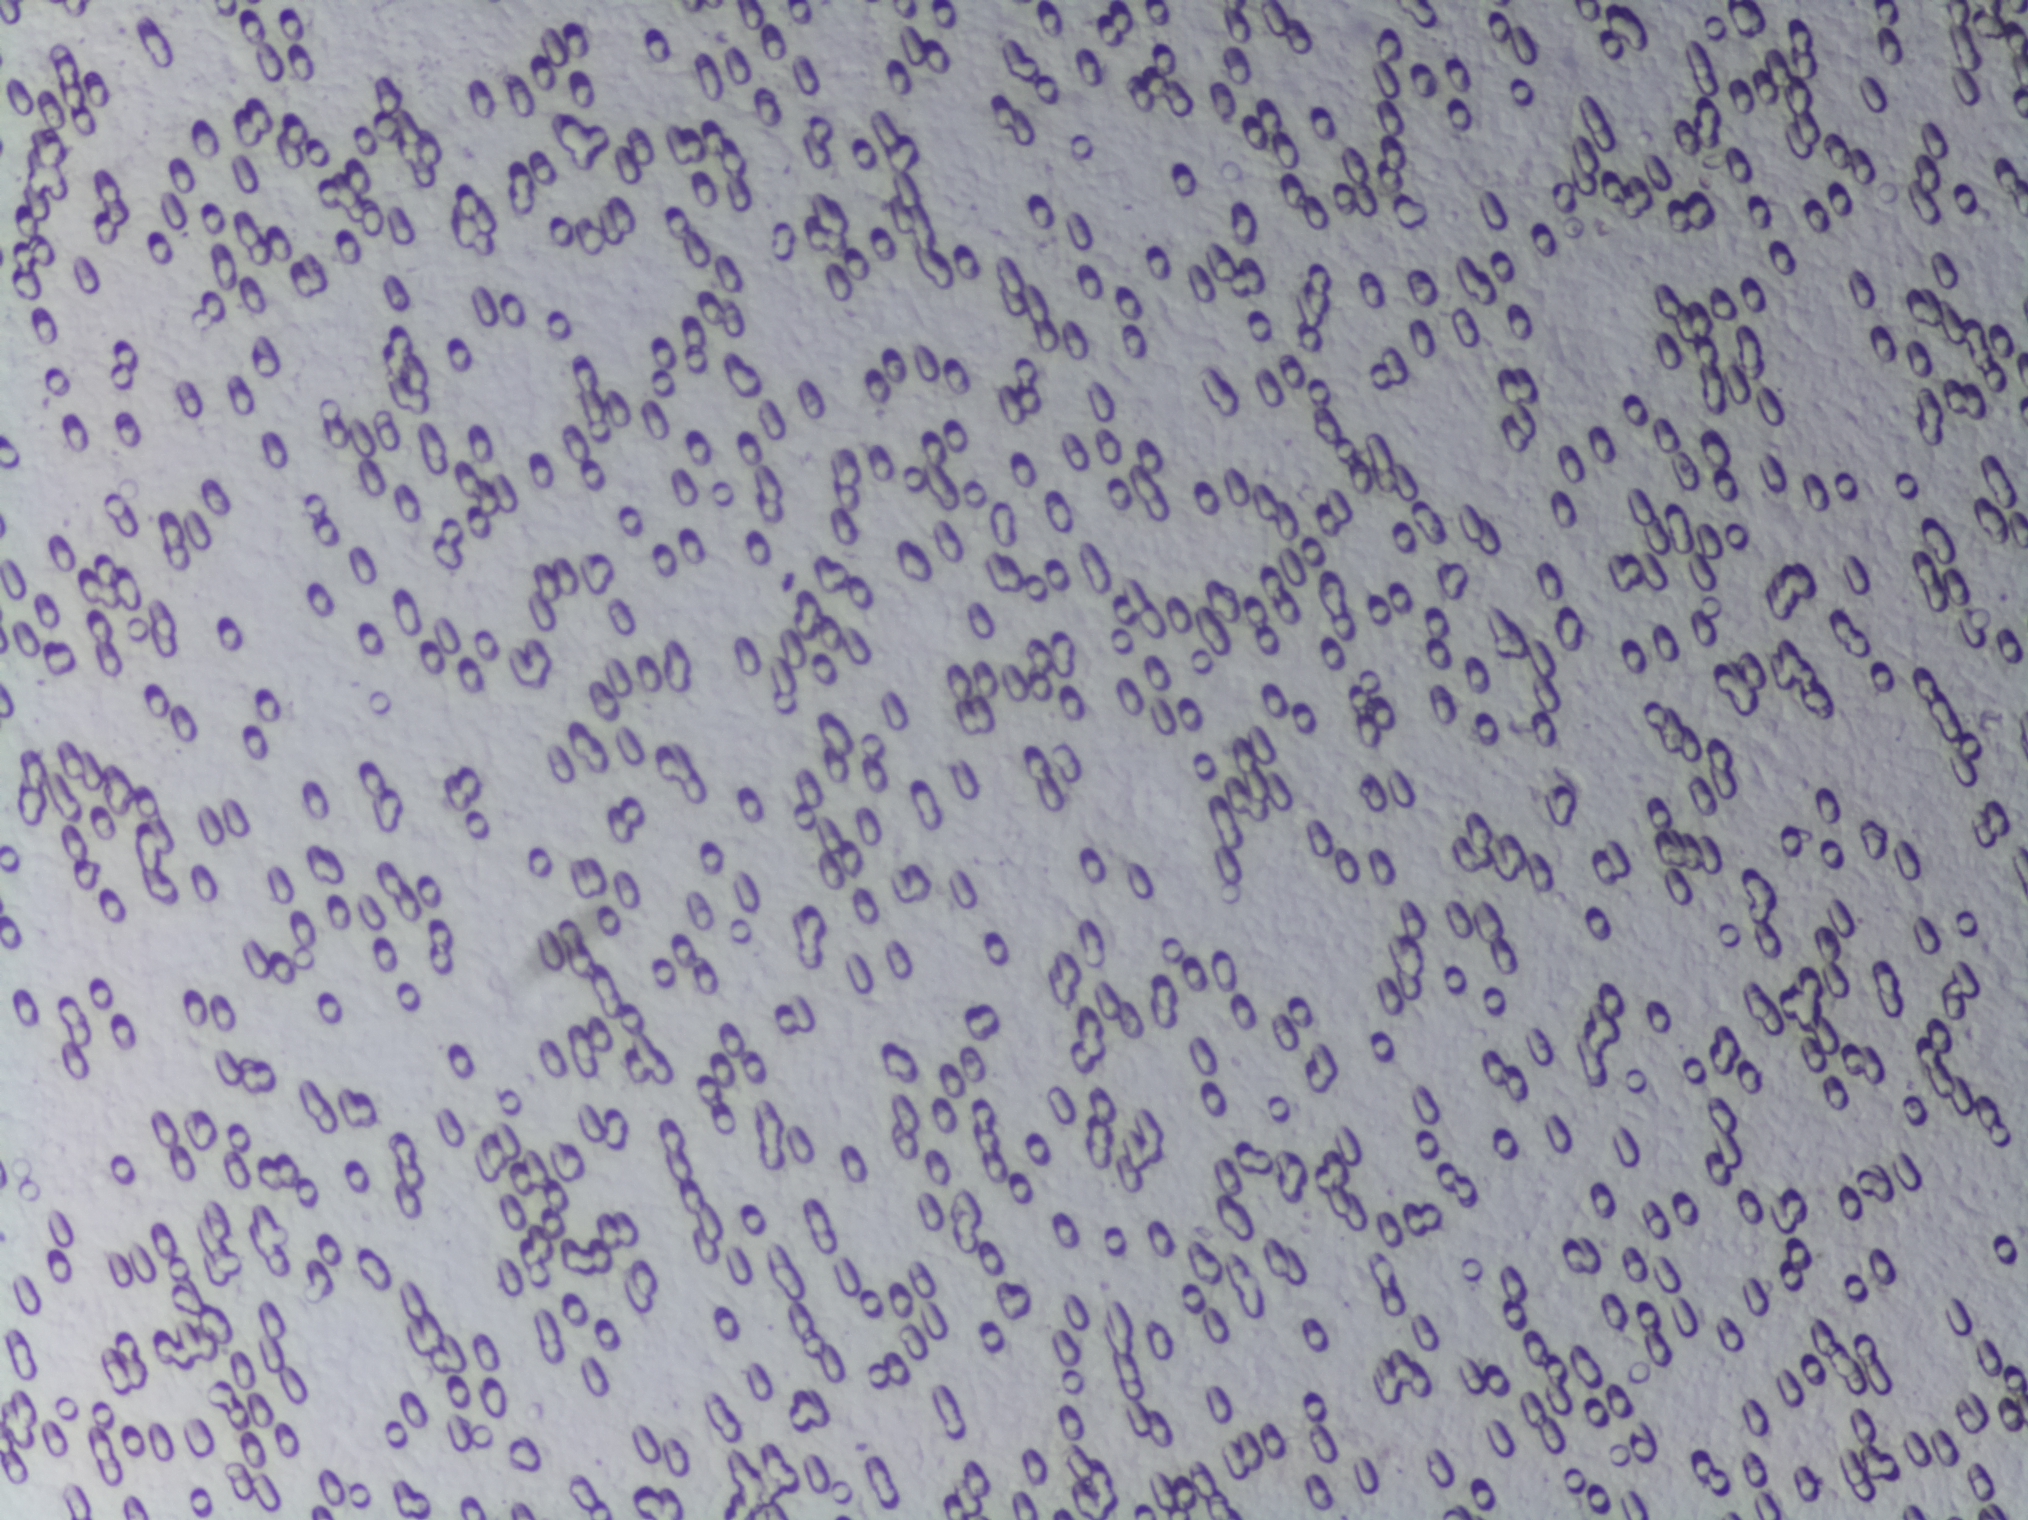
Urine filter membrane photographed through a 4× microscope objective.
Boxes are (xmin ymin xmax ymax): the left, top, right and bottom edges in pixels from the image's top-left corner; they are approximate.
Schistosoma eggs: none outlined.